Urine filtration membrane under a 4× objective, photographed by an automated digital microscope.
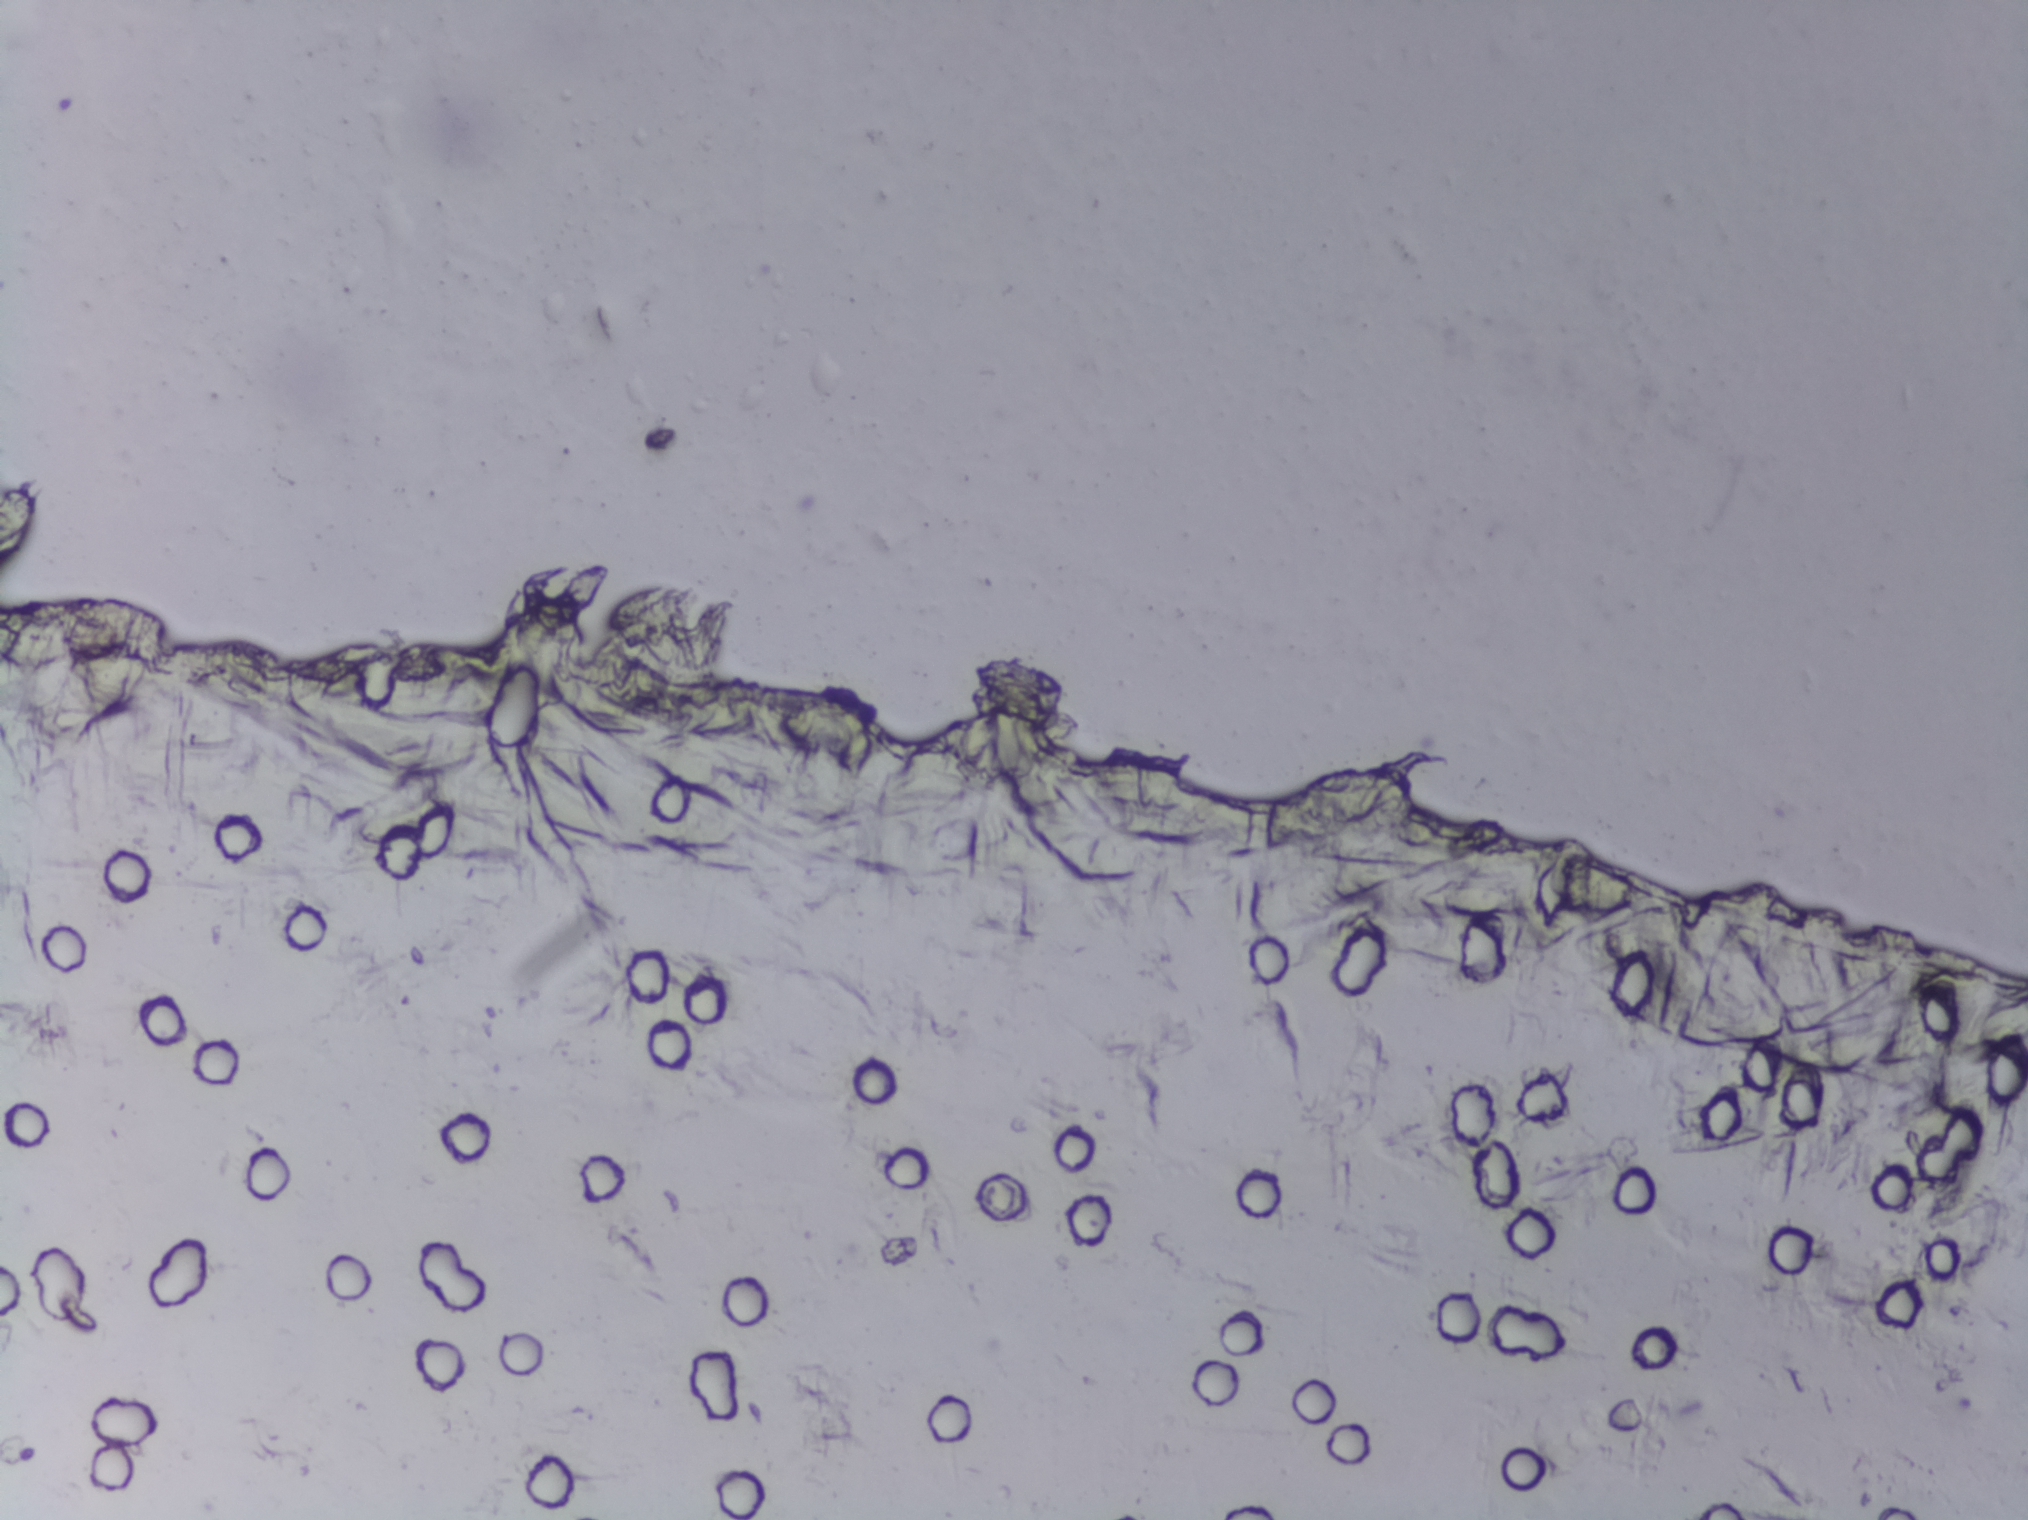
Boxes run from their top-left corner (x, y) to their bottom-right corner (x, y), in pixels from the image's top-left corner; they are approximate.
The expert annotation marks no Schistosoma egg in this field of view.